Urine filter membrane photographed through a 4× microscope objective.
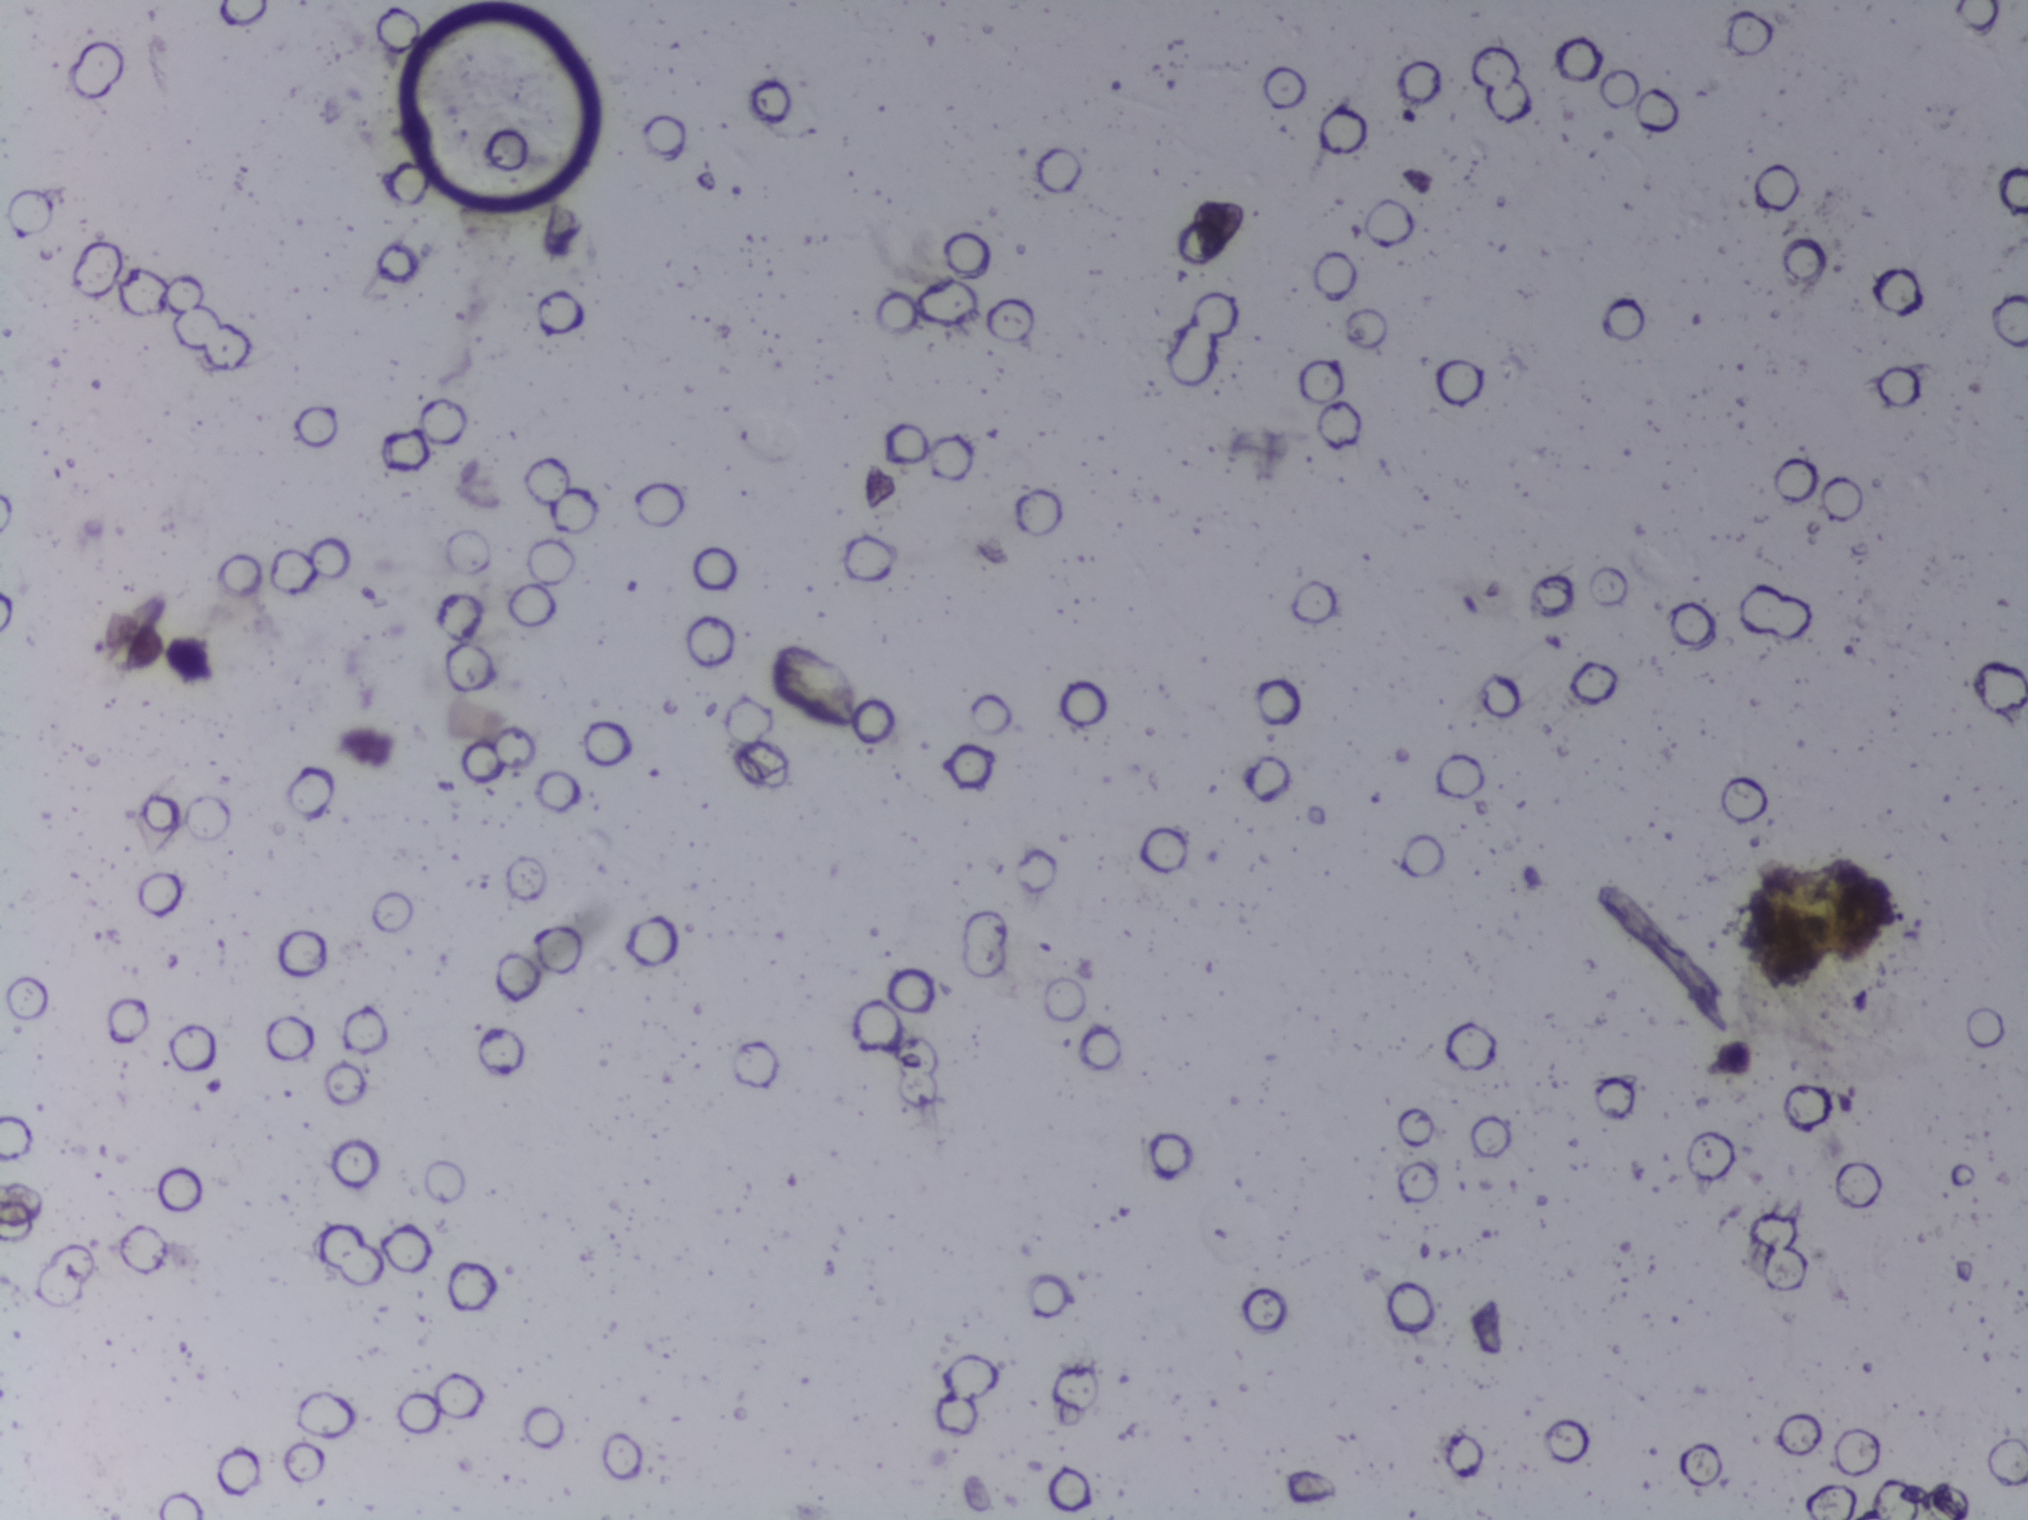
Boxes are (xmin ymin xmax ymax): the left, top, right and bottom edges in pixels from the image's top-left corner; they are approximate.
Schistosoma eggs: none outlined.